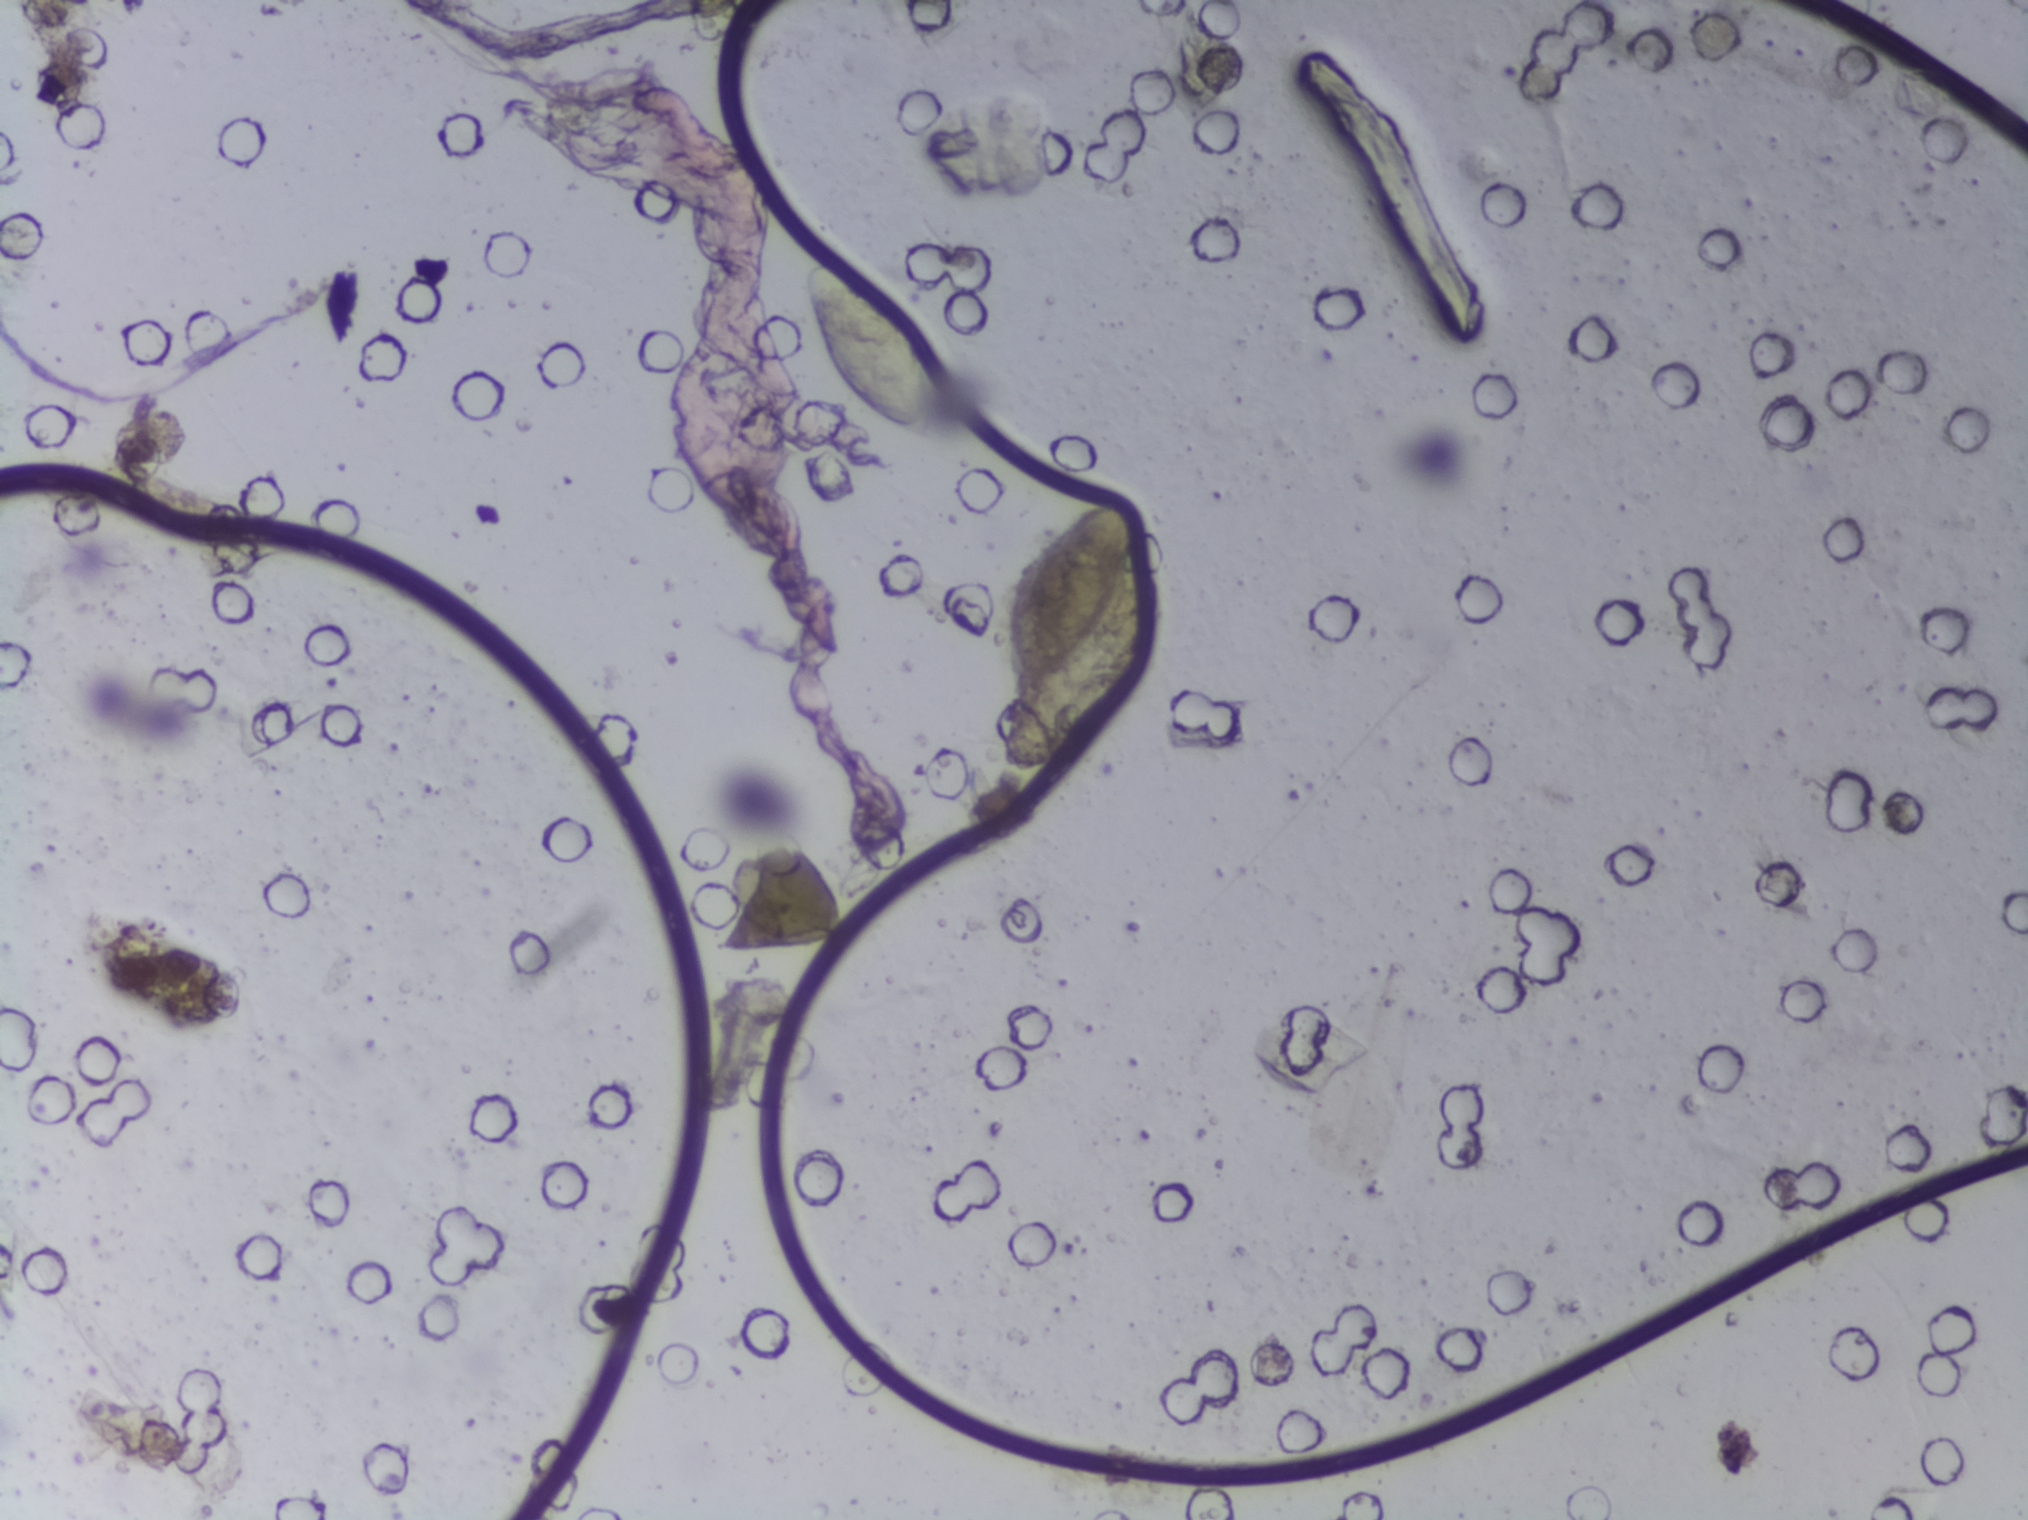
Photomicrograph of a urine filtration membrane, 4× objective.
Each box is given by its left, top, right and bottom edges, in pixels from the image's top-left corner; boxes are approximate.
The expert annotation outlines Schistosoma eggs at (left=804, top=253, right=935, bottom=442) and (left=989, top=502, right=1167, bottom=777) (left to right). About 1.6% of the image's pixels are marked (the marked pixels themselves, not the boxes around them). Eggs that touch can end up inside the same outlined area. A marked egg may occasionally be S. mansoni rather than S. haematobium.